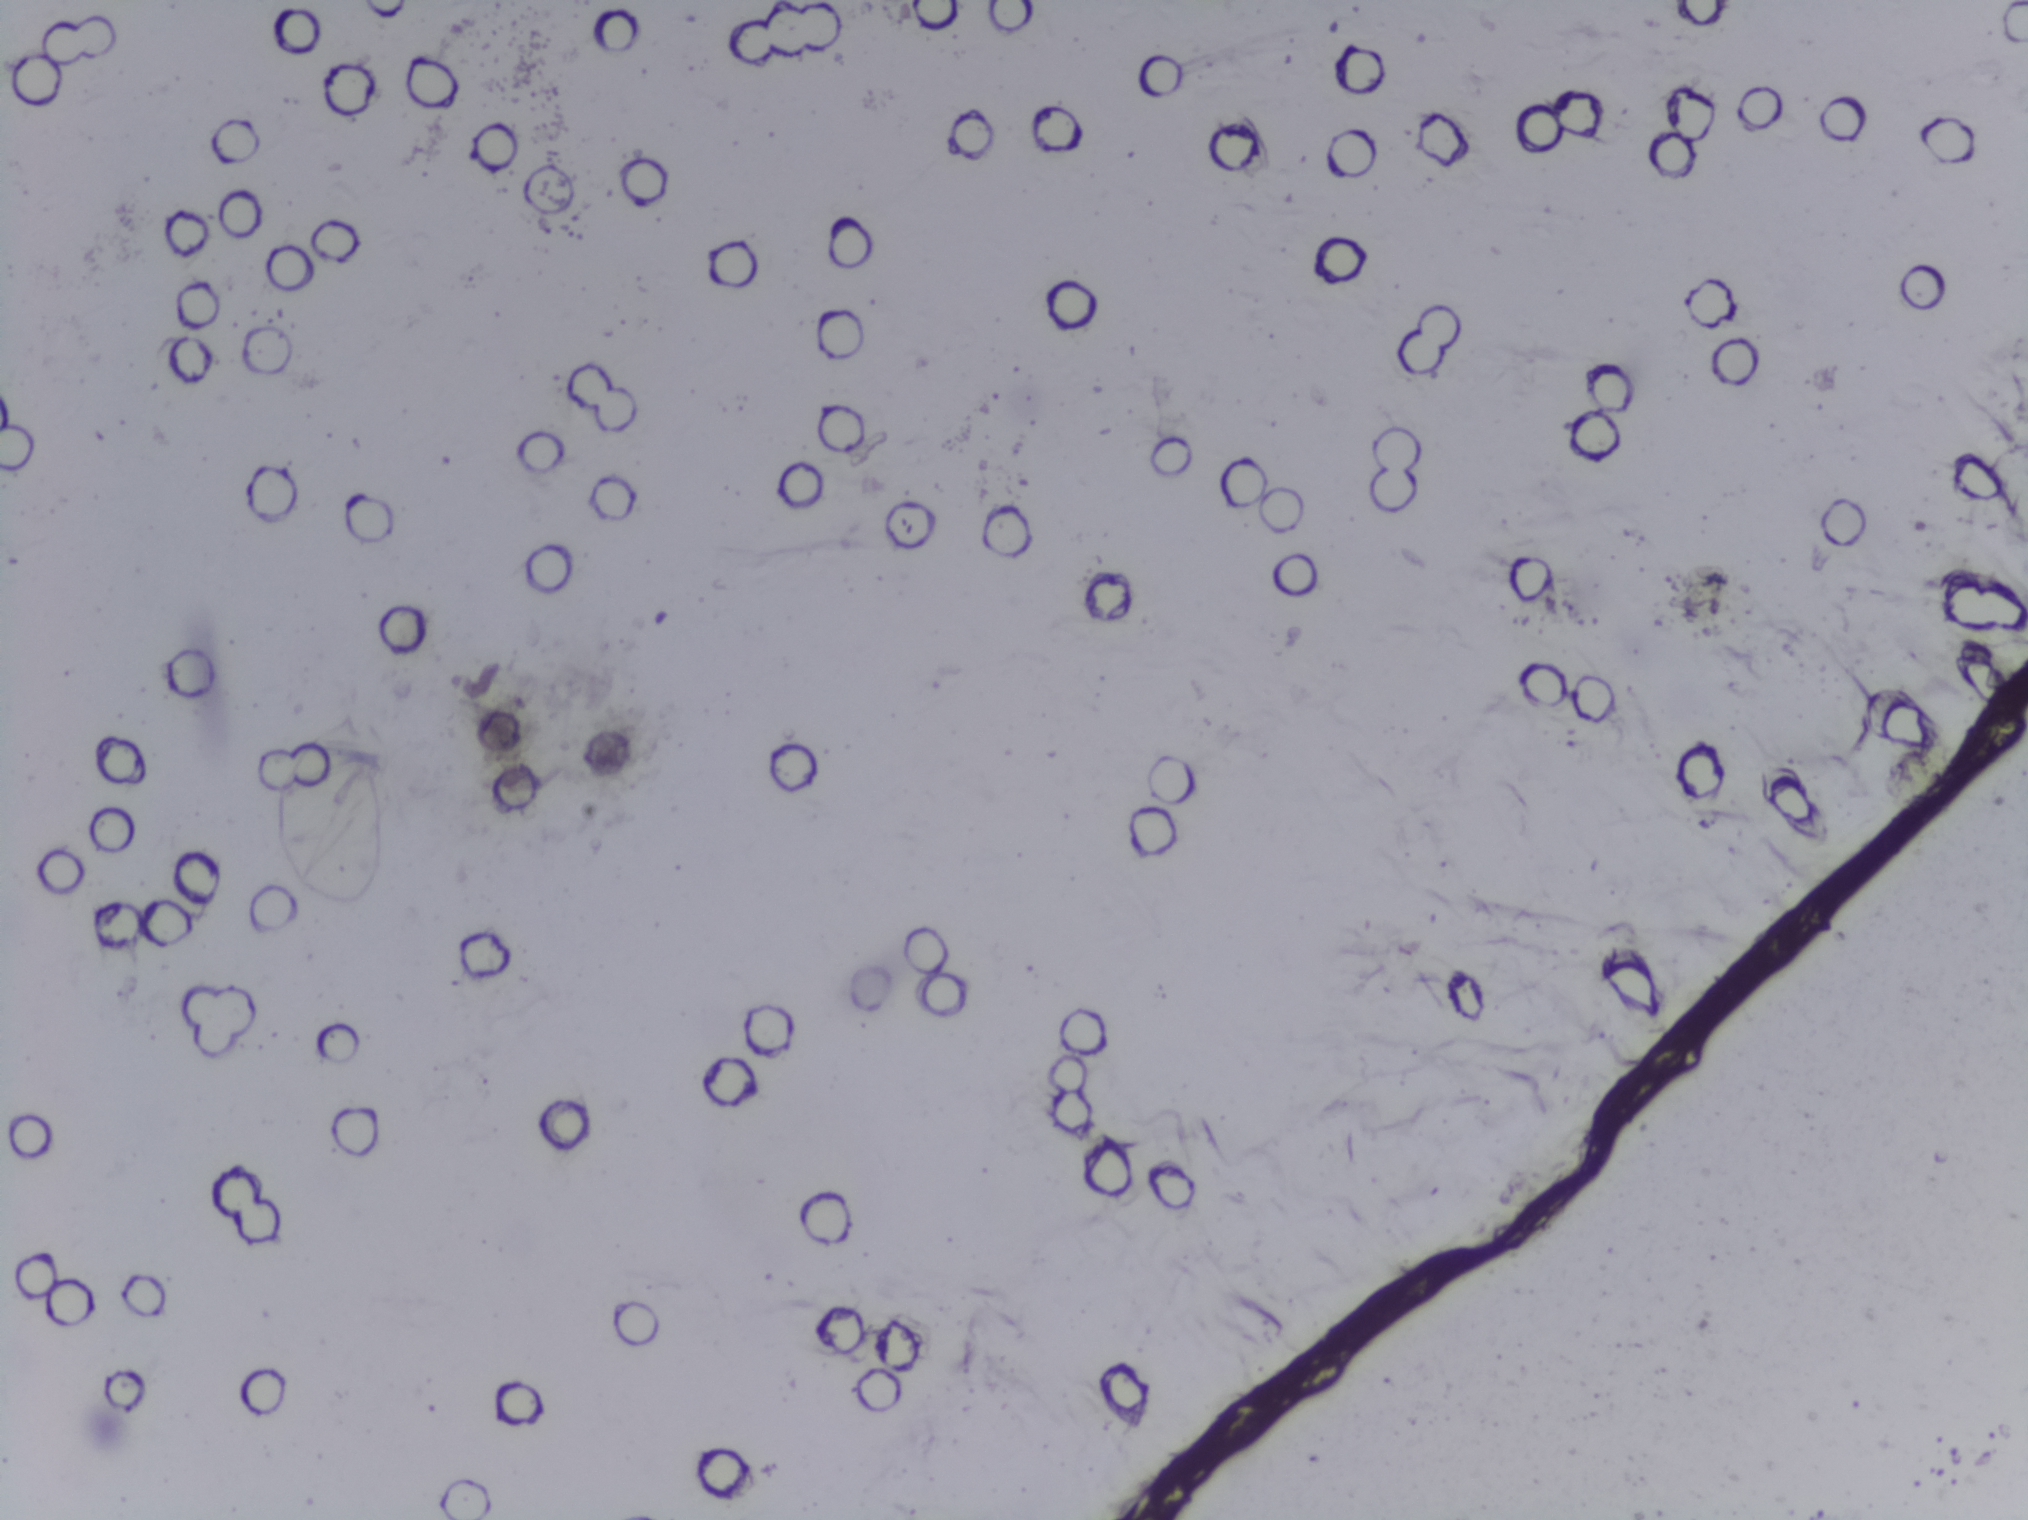
Urine filter membrane photographed through a 4× microscope objective.
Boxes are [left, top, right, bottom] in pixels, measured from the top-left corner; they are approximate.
Schistosoma eggs, outlined areas: [271, 710, 388, 909]. The marked pixels themselves, not the box around them, cover about 0.6% of the image. A single outlined area may contain several eggs.